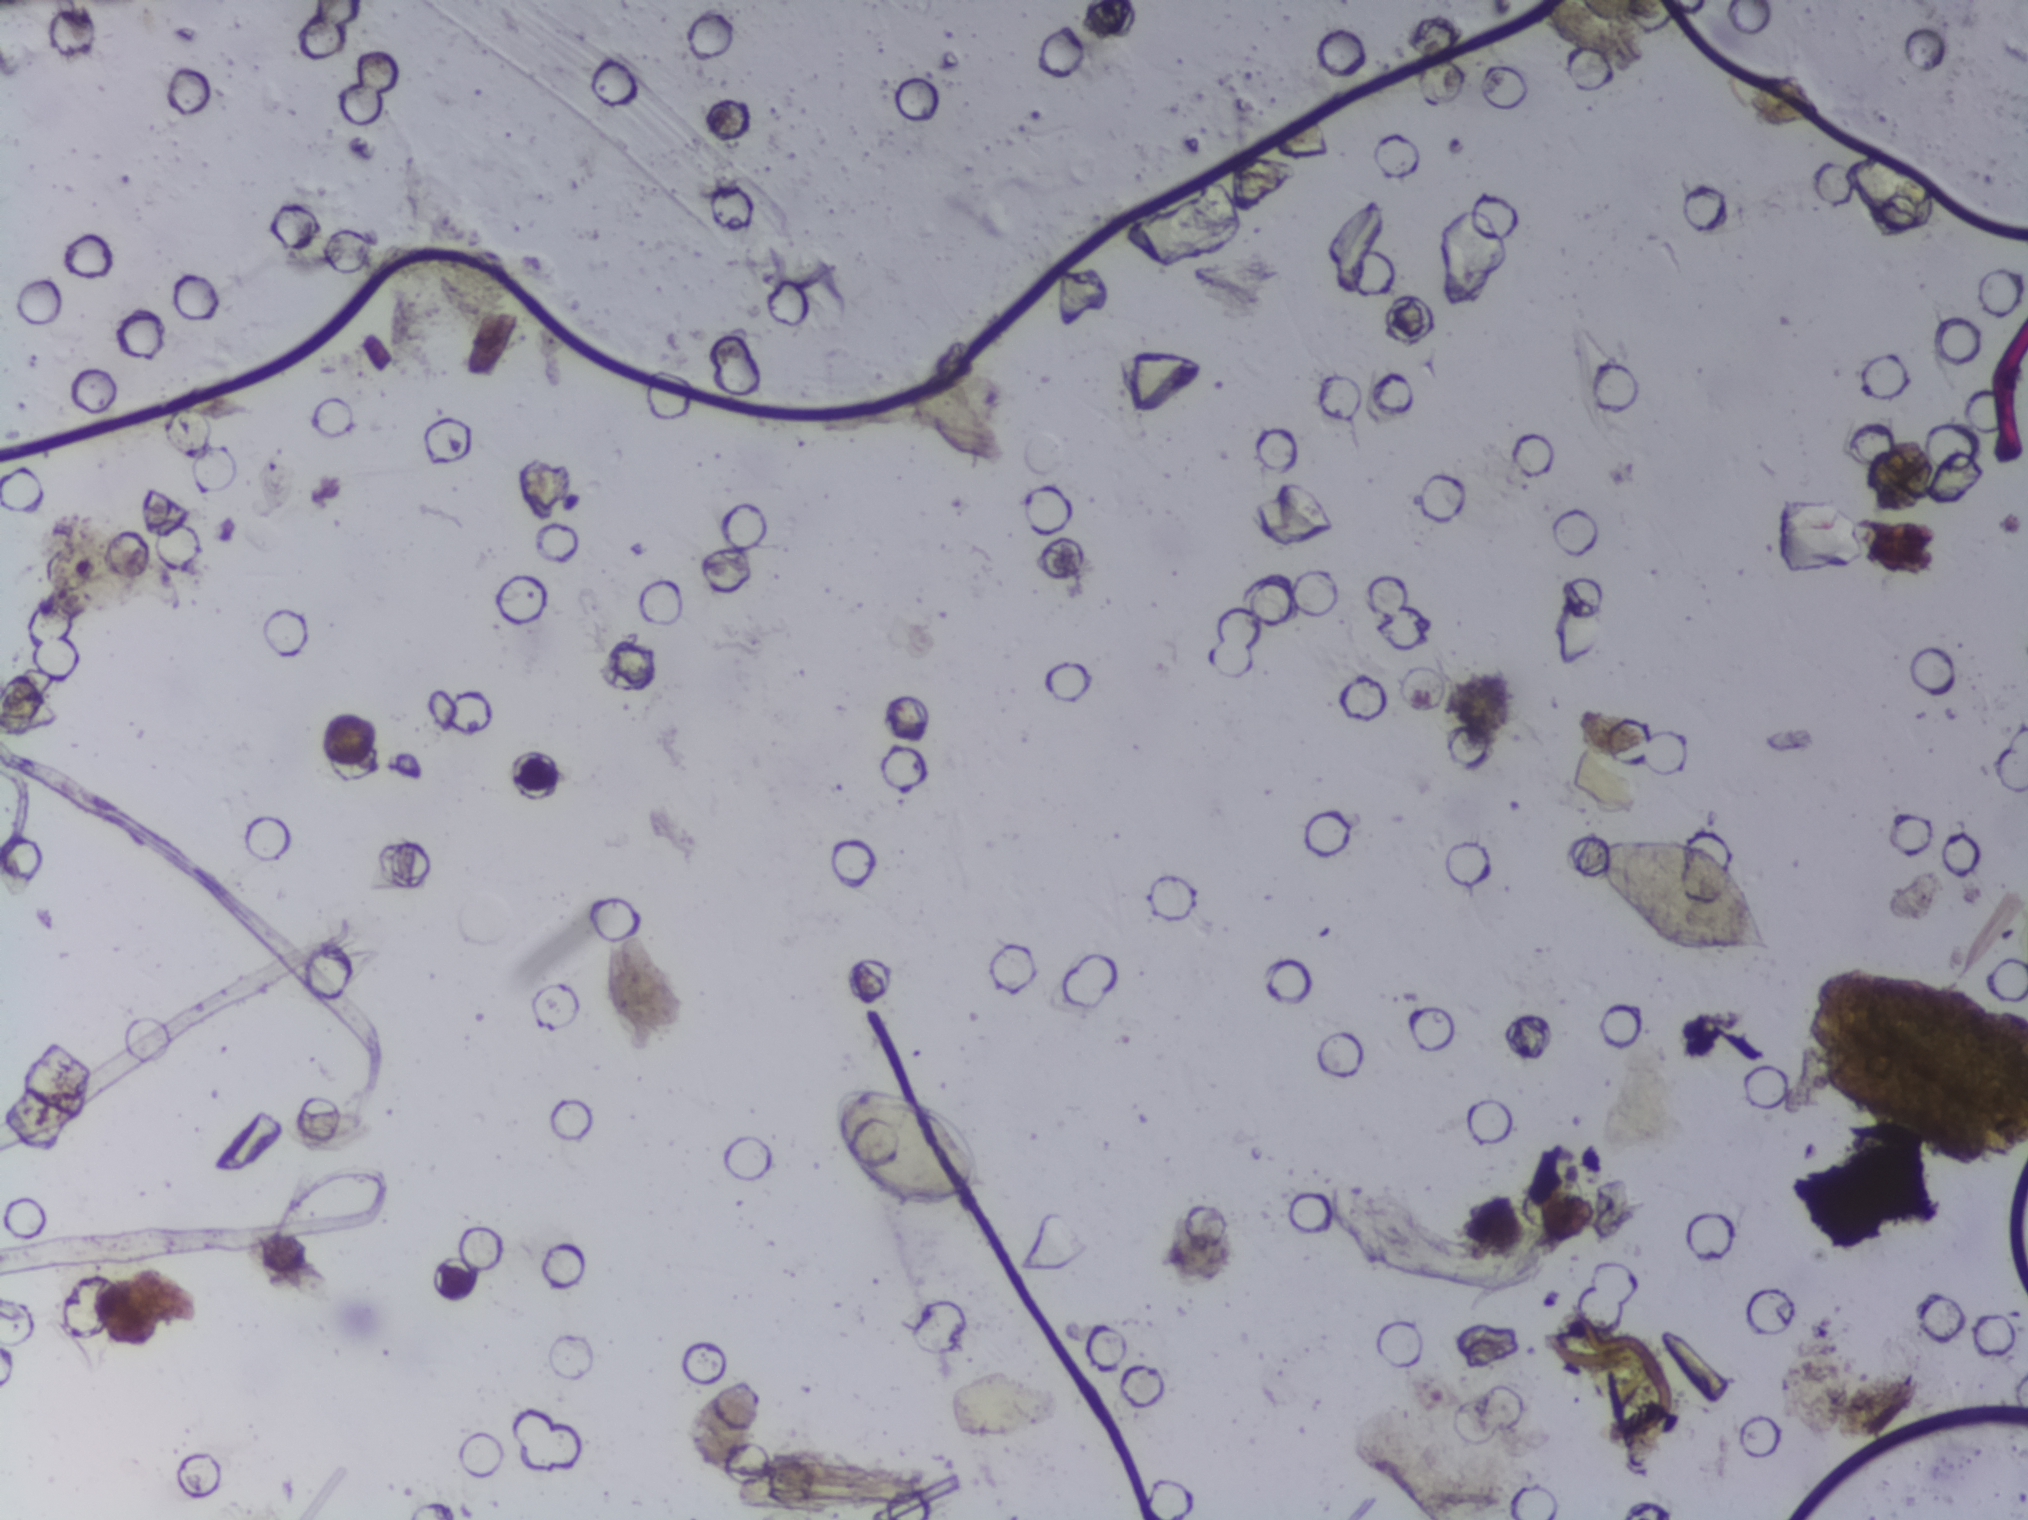
Photograph from an automated digital microscope: urine filter membrane, 4× objective.
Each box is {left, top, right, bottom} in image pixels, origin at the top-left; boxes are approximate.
Two areas of this image are outlined as Schistosoma eggs, from left to right: {828, 1089, 989, 1207} and {1594, 832, 1778, 956}. A single outlined area may contain several eggs.